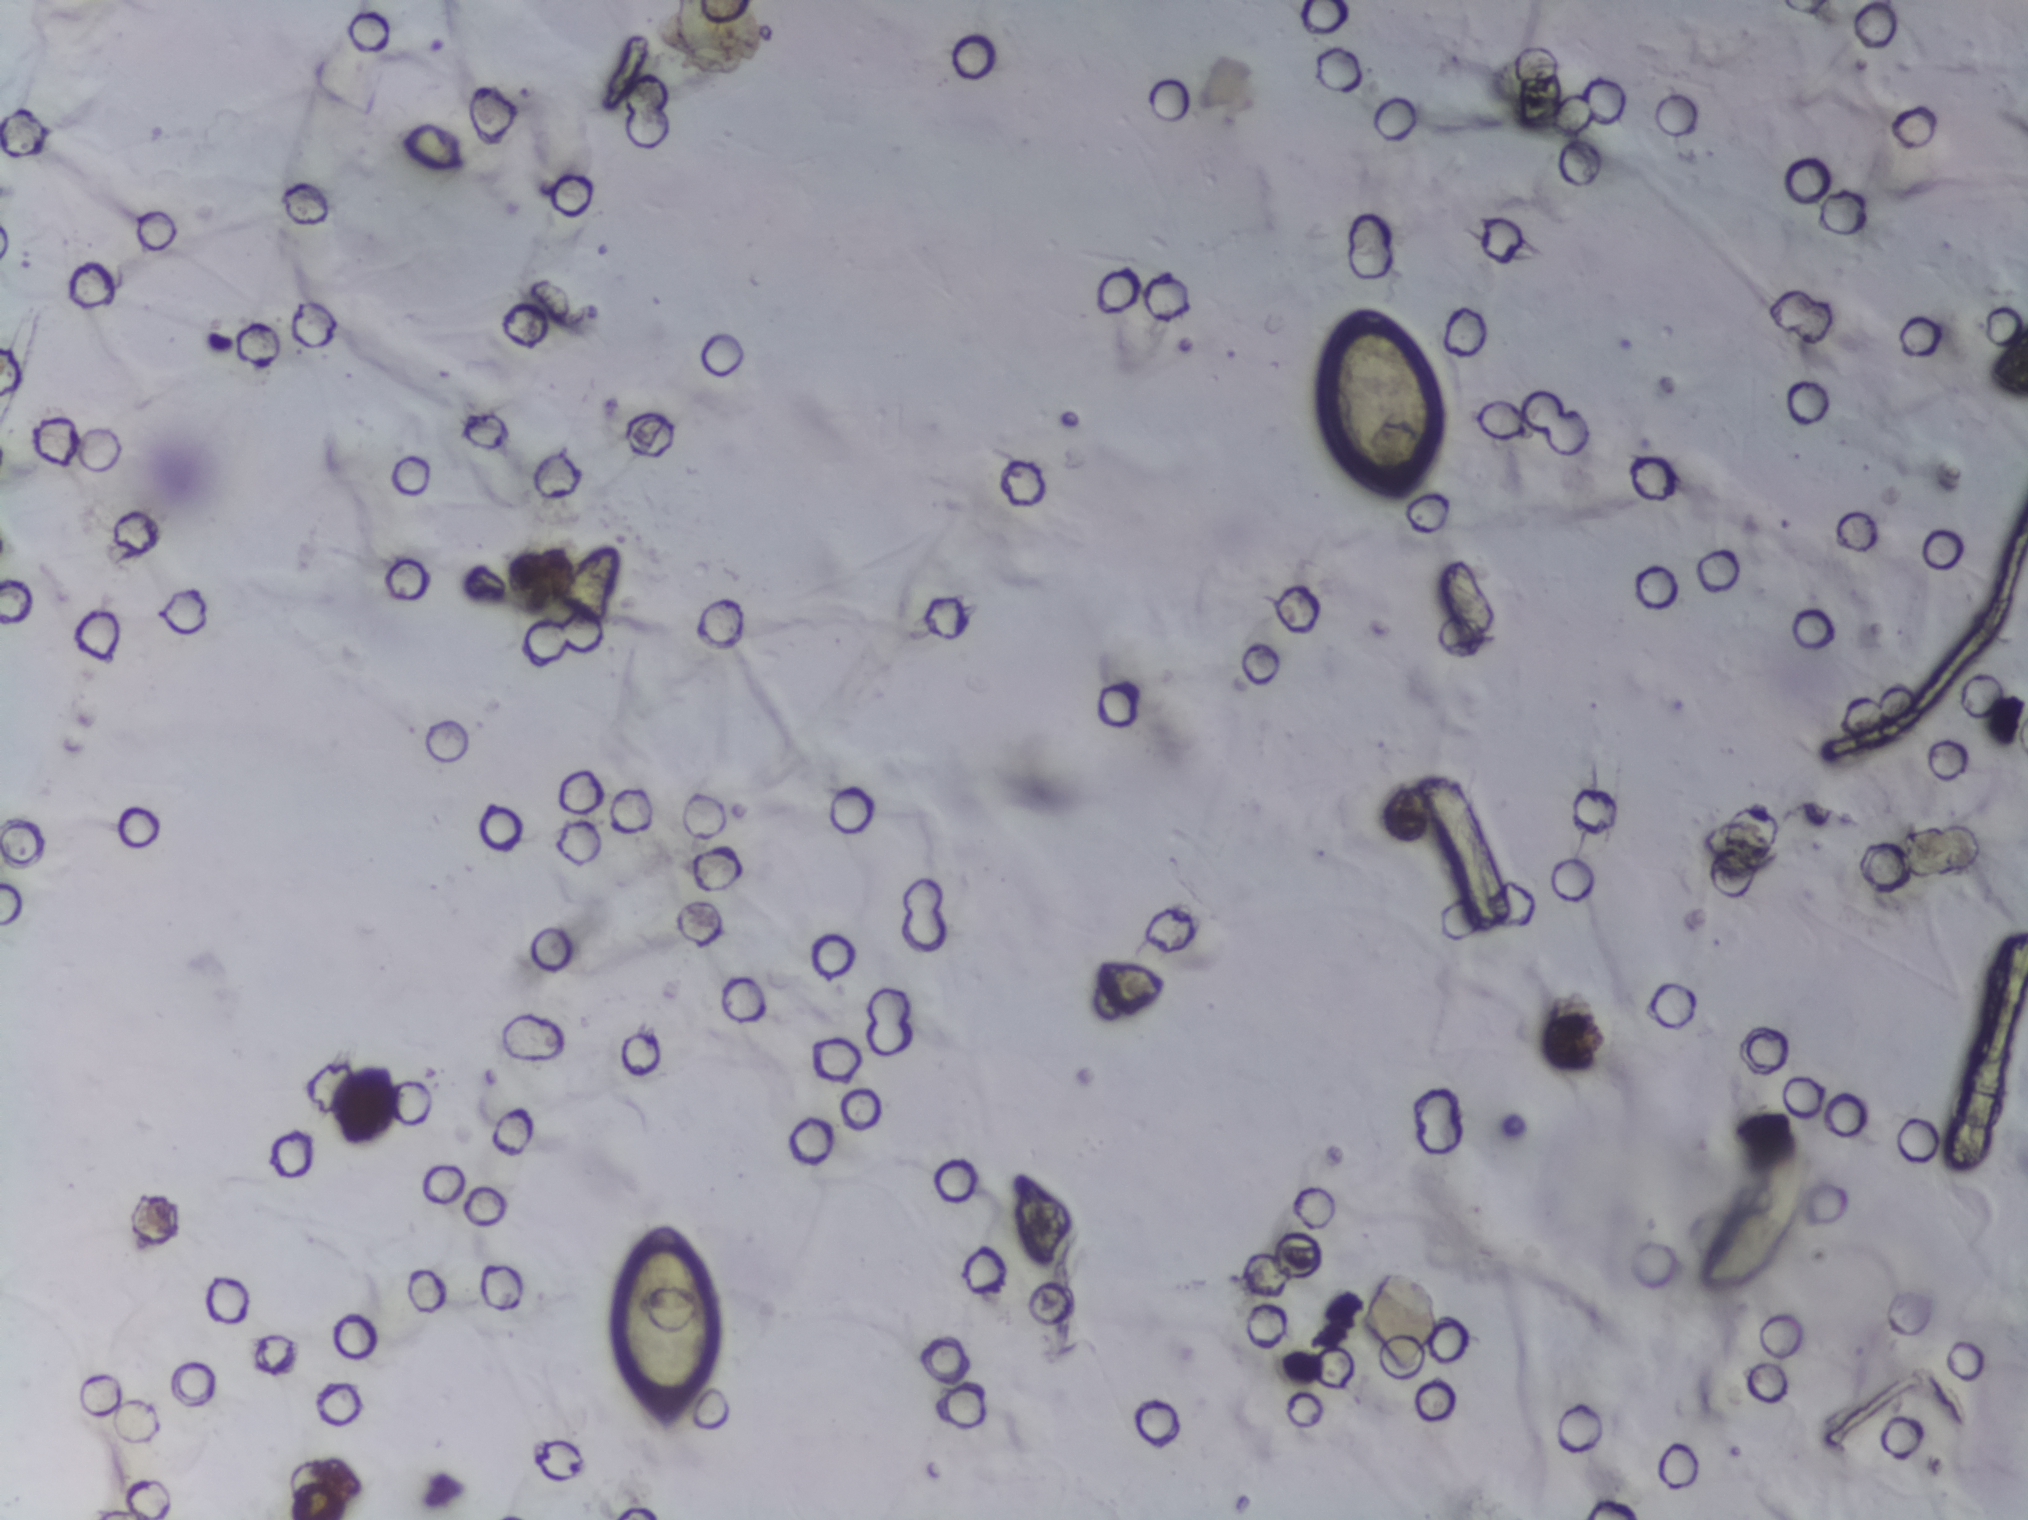
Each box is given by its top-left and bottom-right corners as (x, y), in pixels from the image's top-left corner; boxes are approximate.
Findings: two areas outlined as Schistosoma eggs. Locations, left to right: top-left (606, 1219), bottom-right (723, 1443); top-left (1321, 311), bottom-right (1440, 503). An outlined area can hold more than one egg.
Microscope photograph (4× objective) of a membrane that a urine sample was filtered through. The field of view is about 1.5 mm × 1.1 mm.